Urine filtration membrane under a 4× objective, photographed by an automated digital microscope.
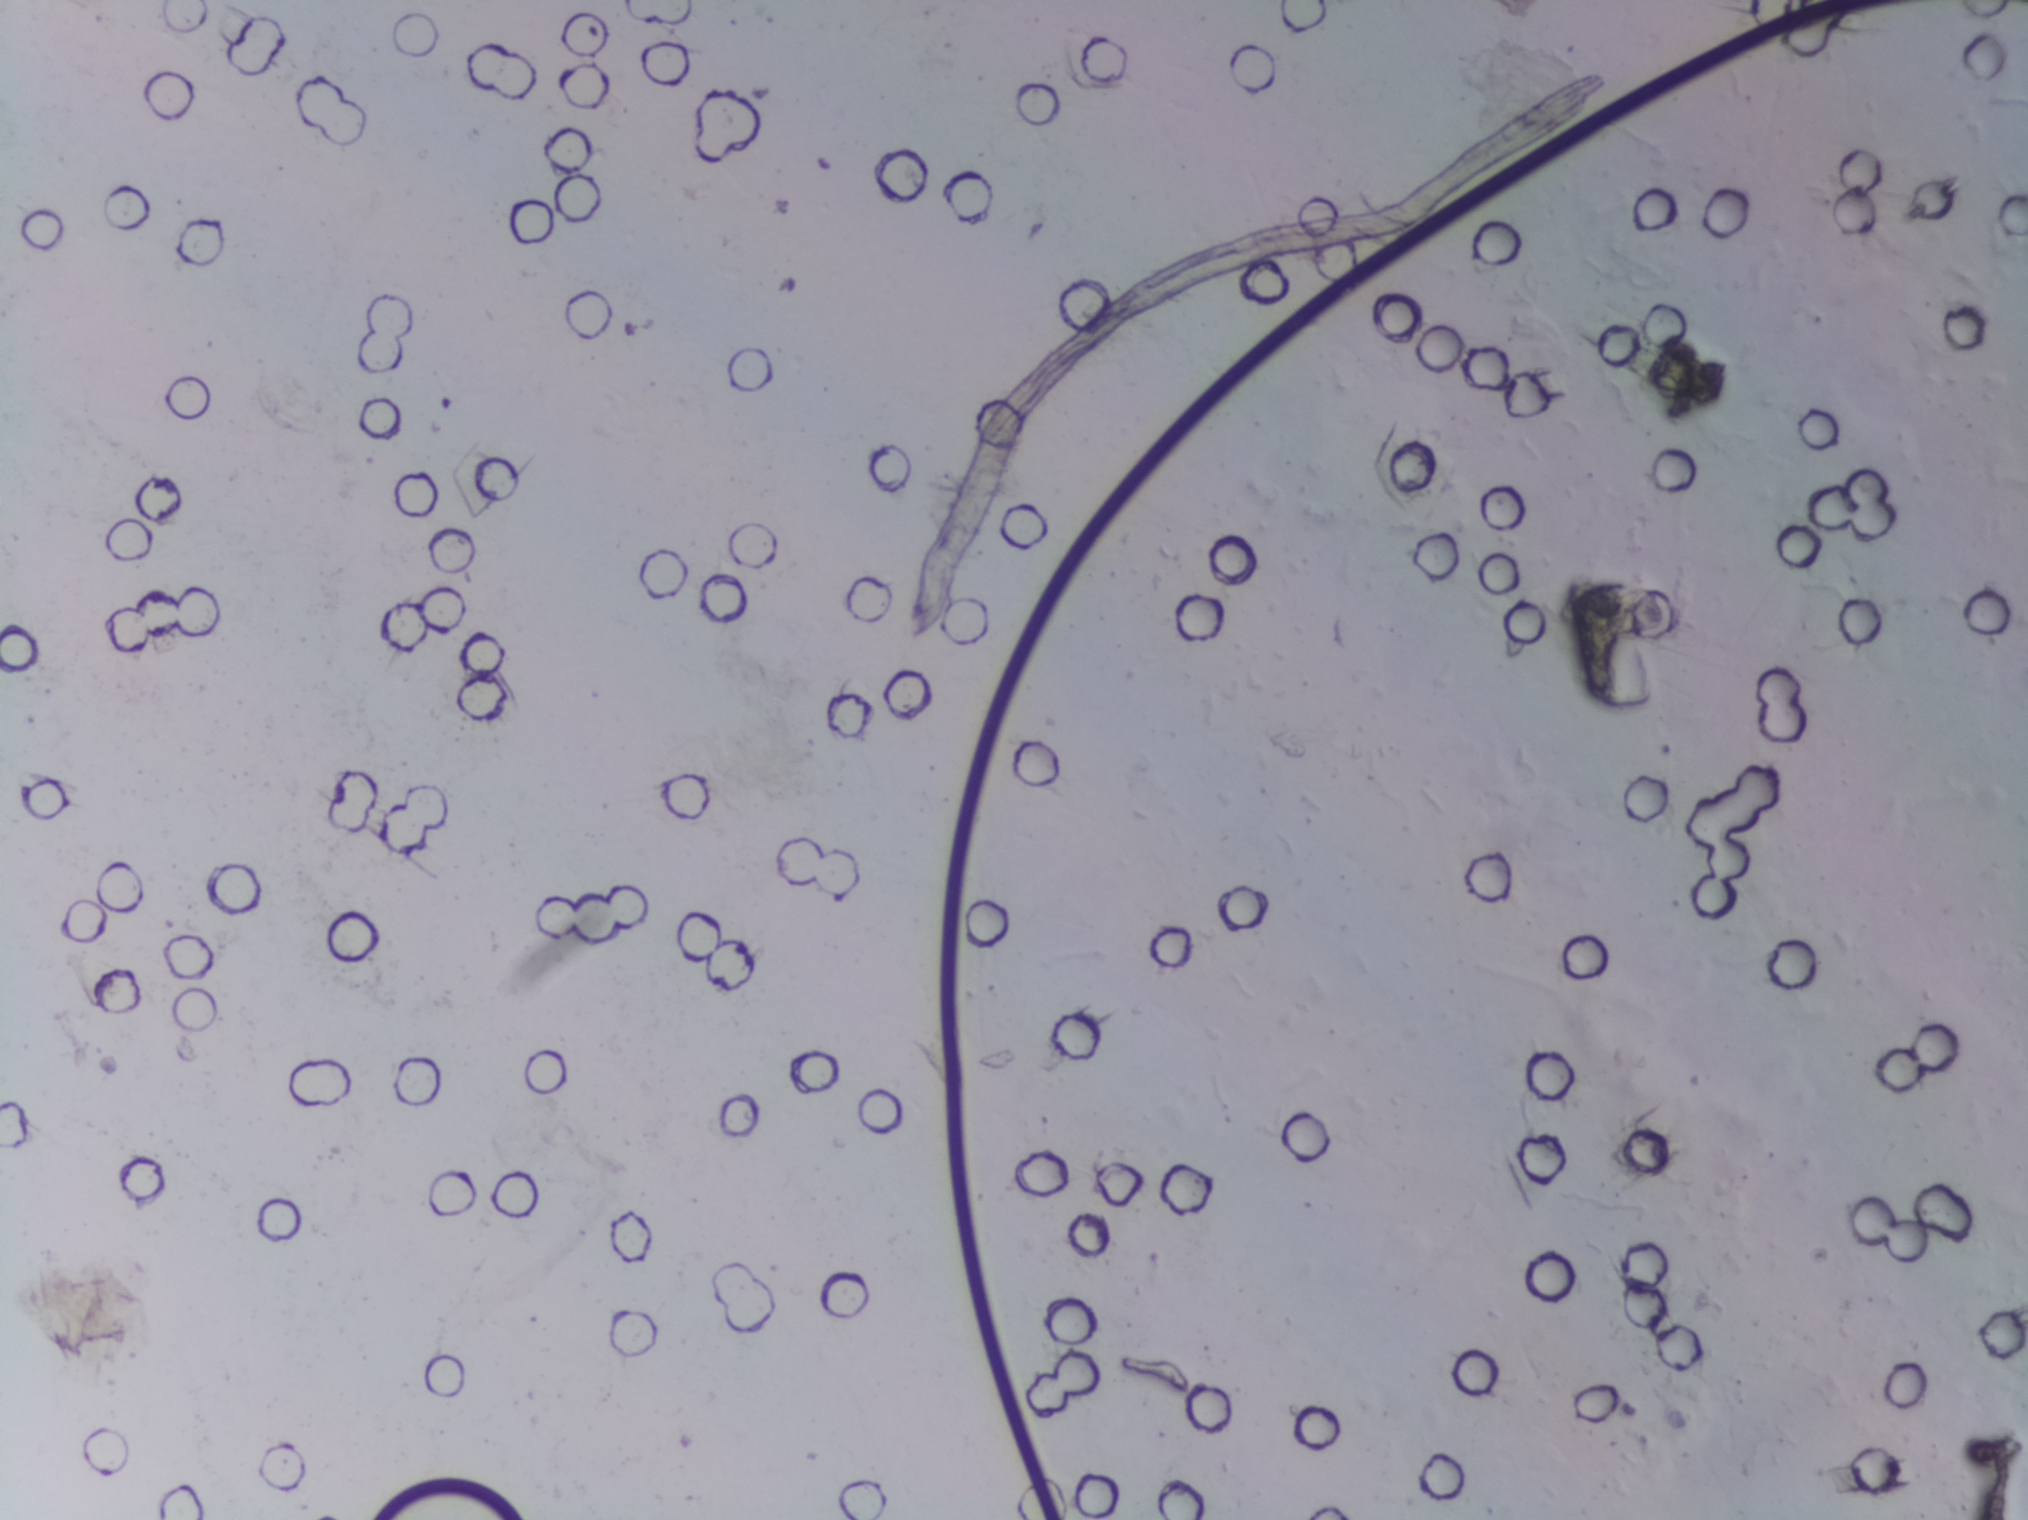
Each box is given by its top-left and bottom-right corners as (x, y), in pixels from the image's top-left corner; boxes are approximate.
No Schistosoma egg is outlined in this image's expert annotation.